Microscope photograph (4× objective) of a membrane that a urine sample was filtered through.
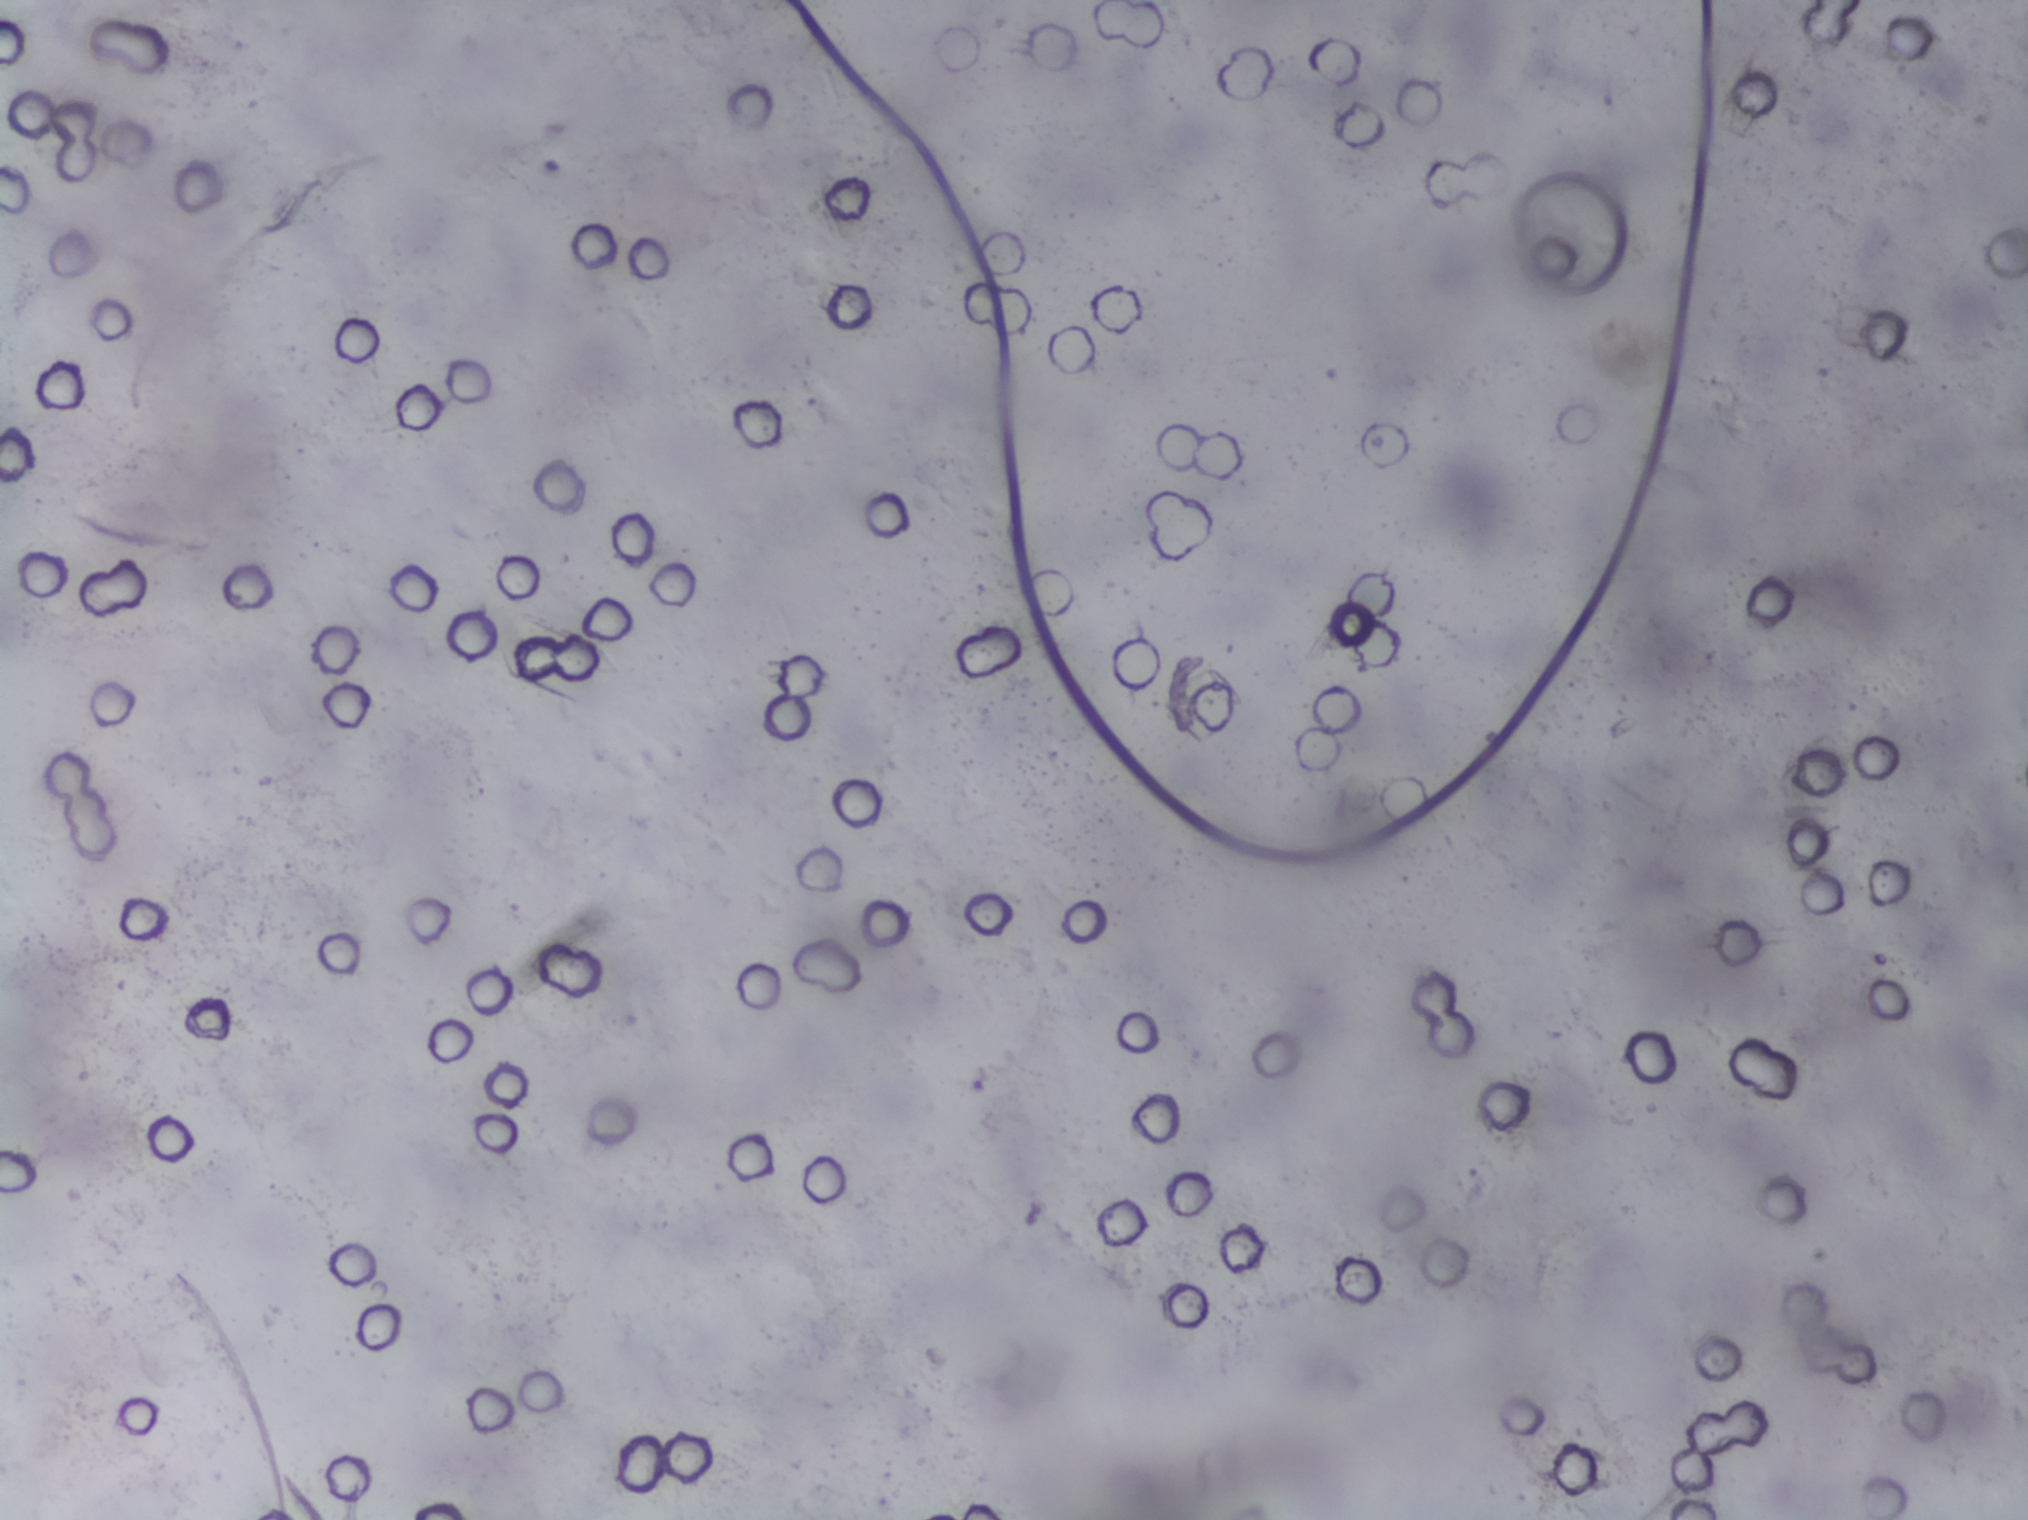
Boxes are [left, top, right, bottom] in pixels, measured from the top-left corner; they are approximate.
The expert annotation marks no Schistosoma egg in this field of view.